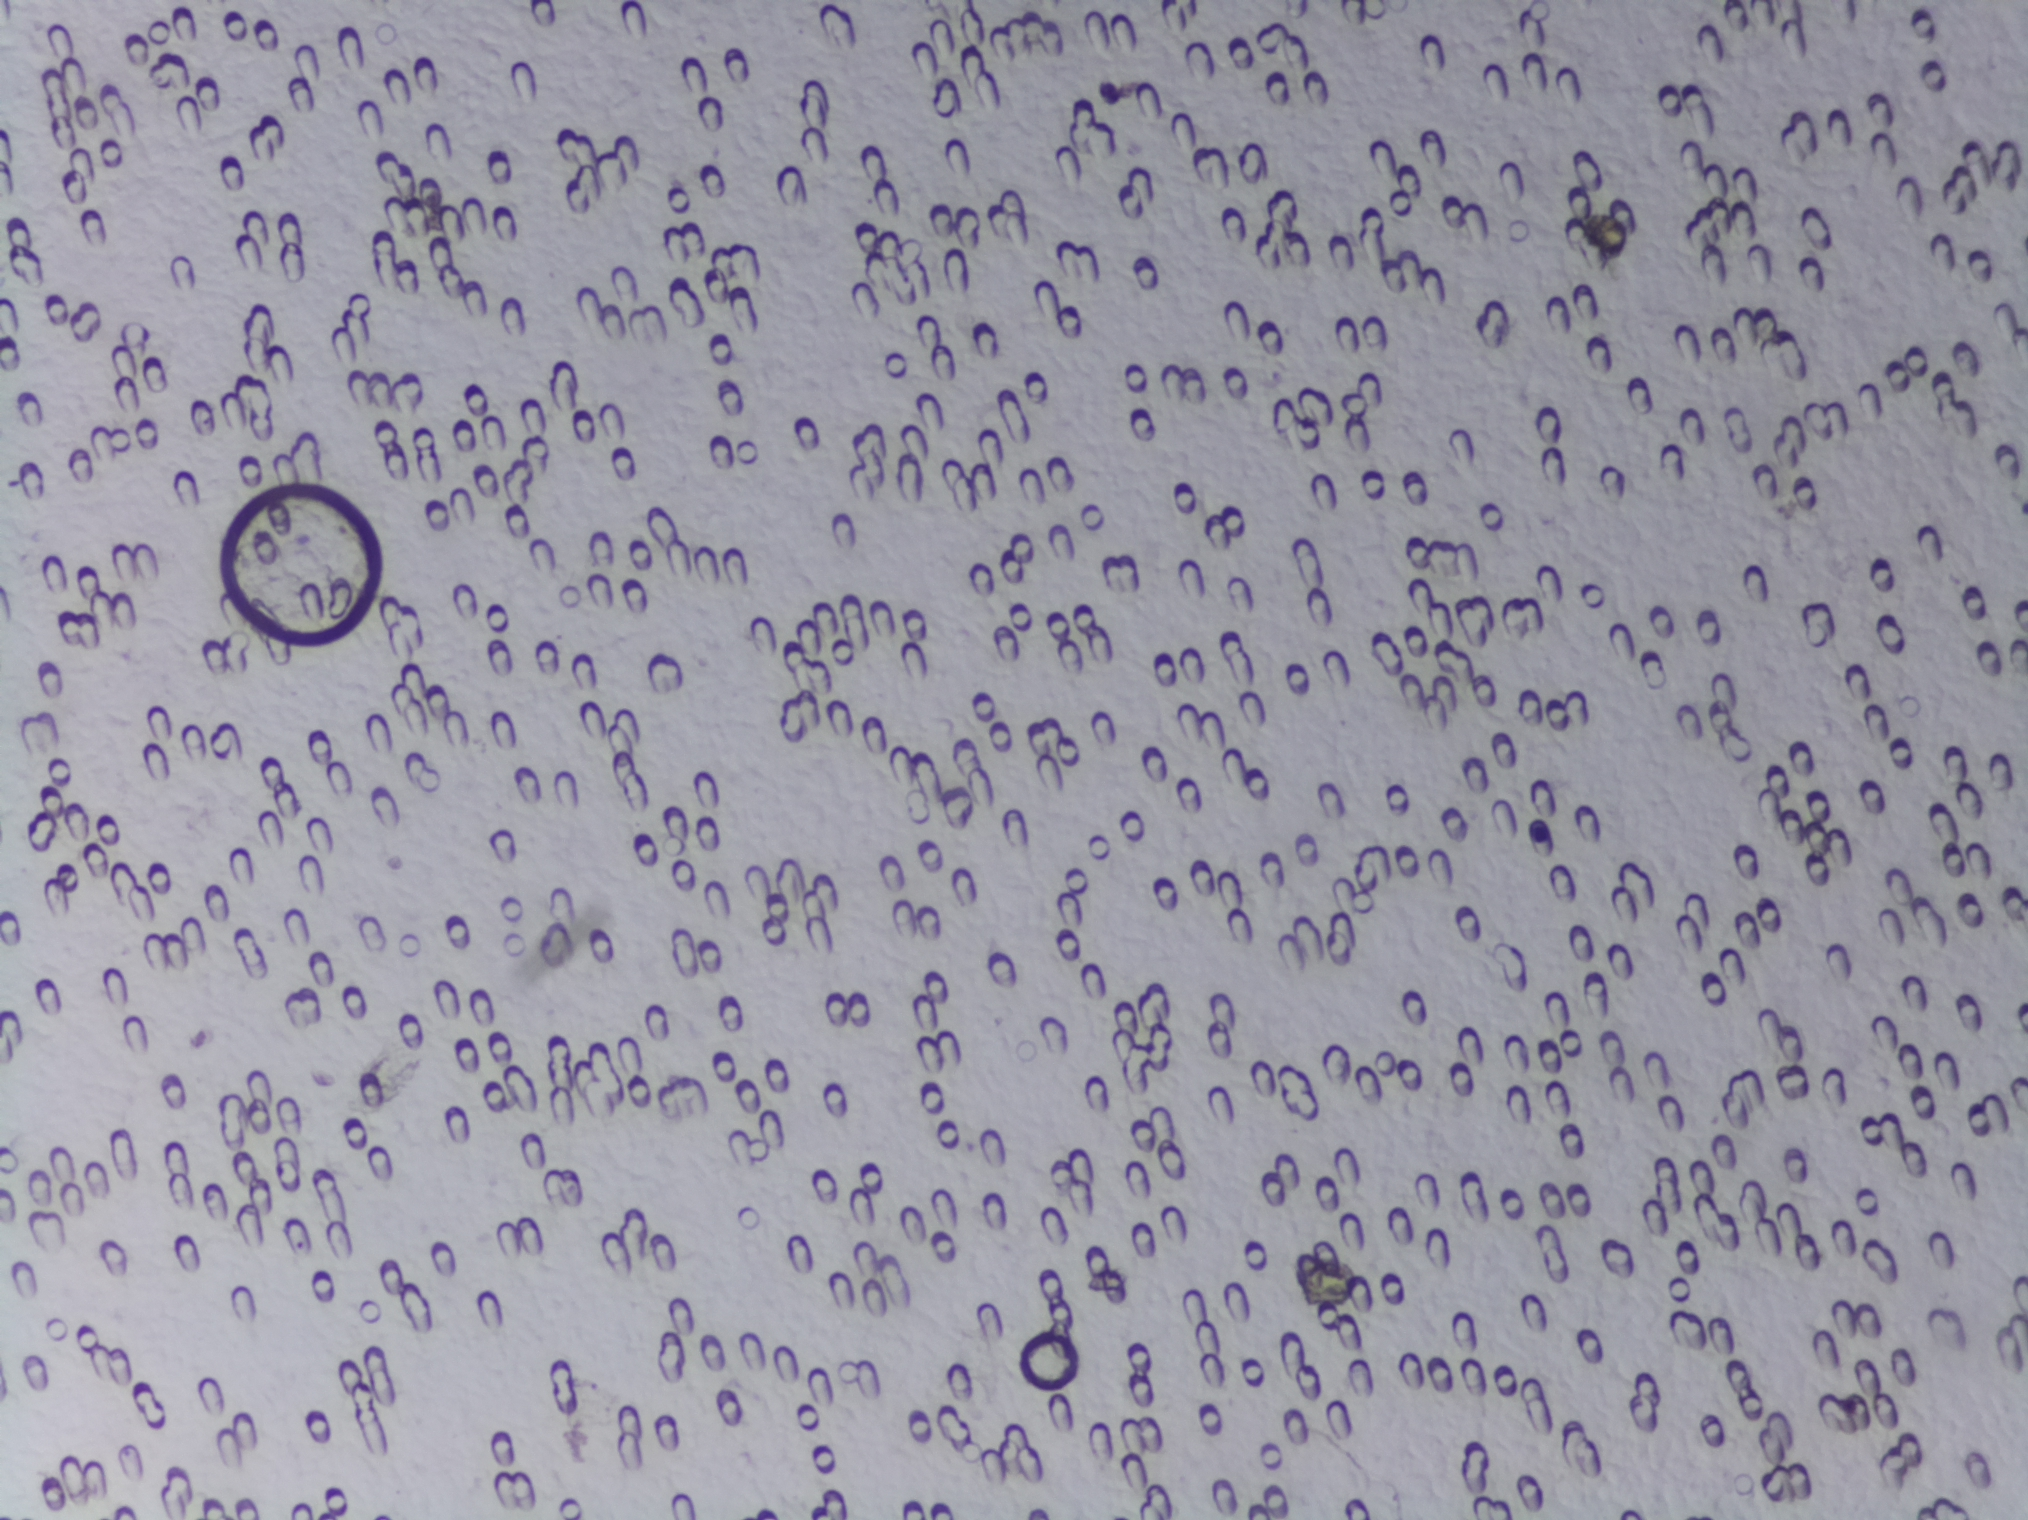
One field of view of a urine filter membrane, 4× objective, 2028 × 1520 pixels.
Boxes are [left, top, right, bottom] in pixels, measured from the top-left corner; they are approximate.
Schistosoma eggs: none outlined.